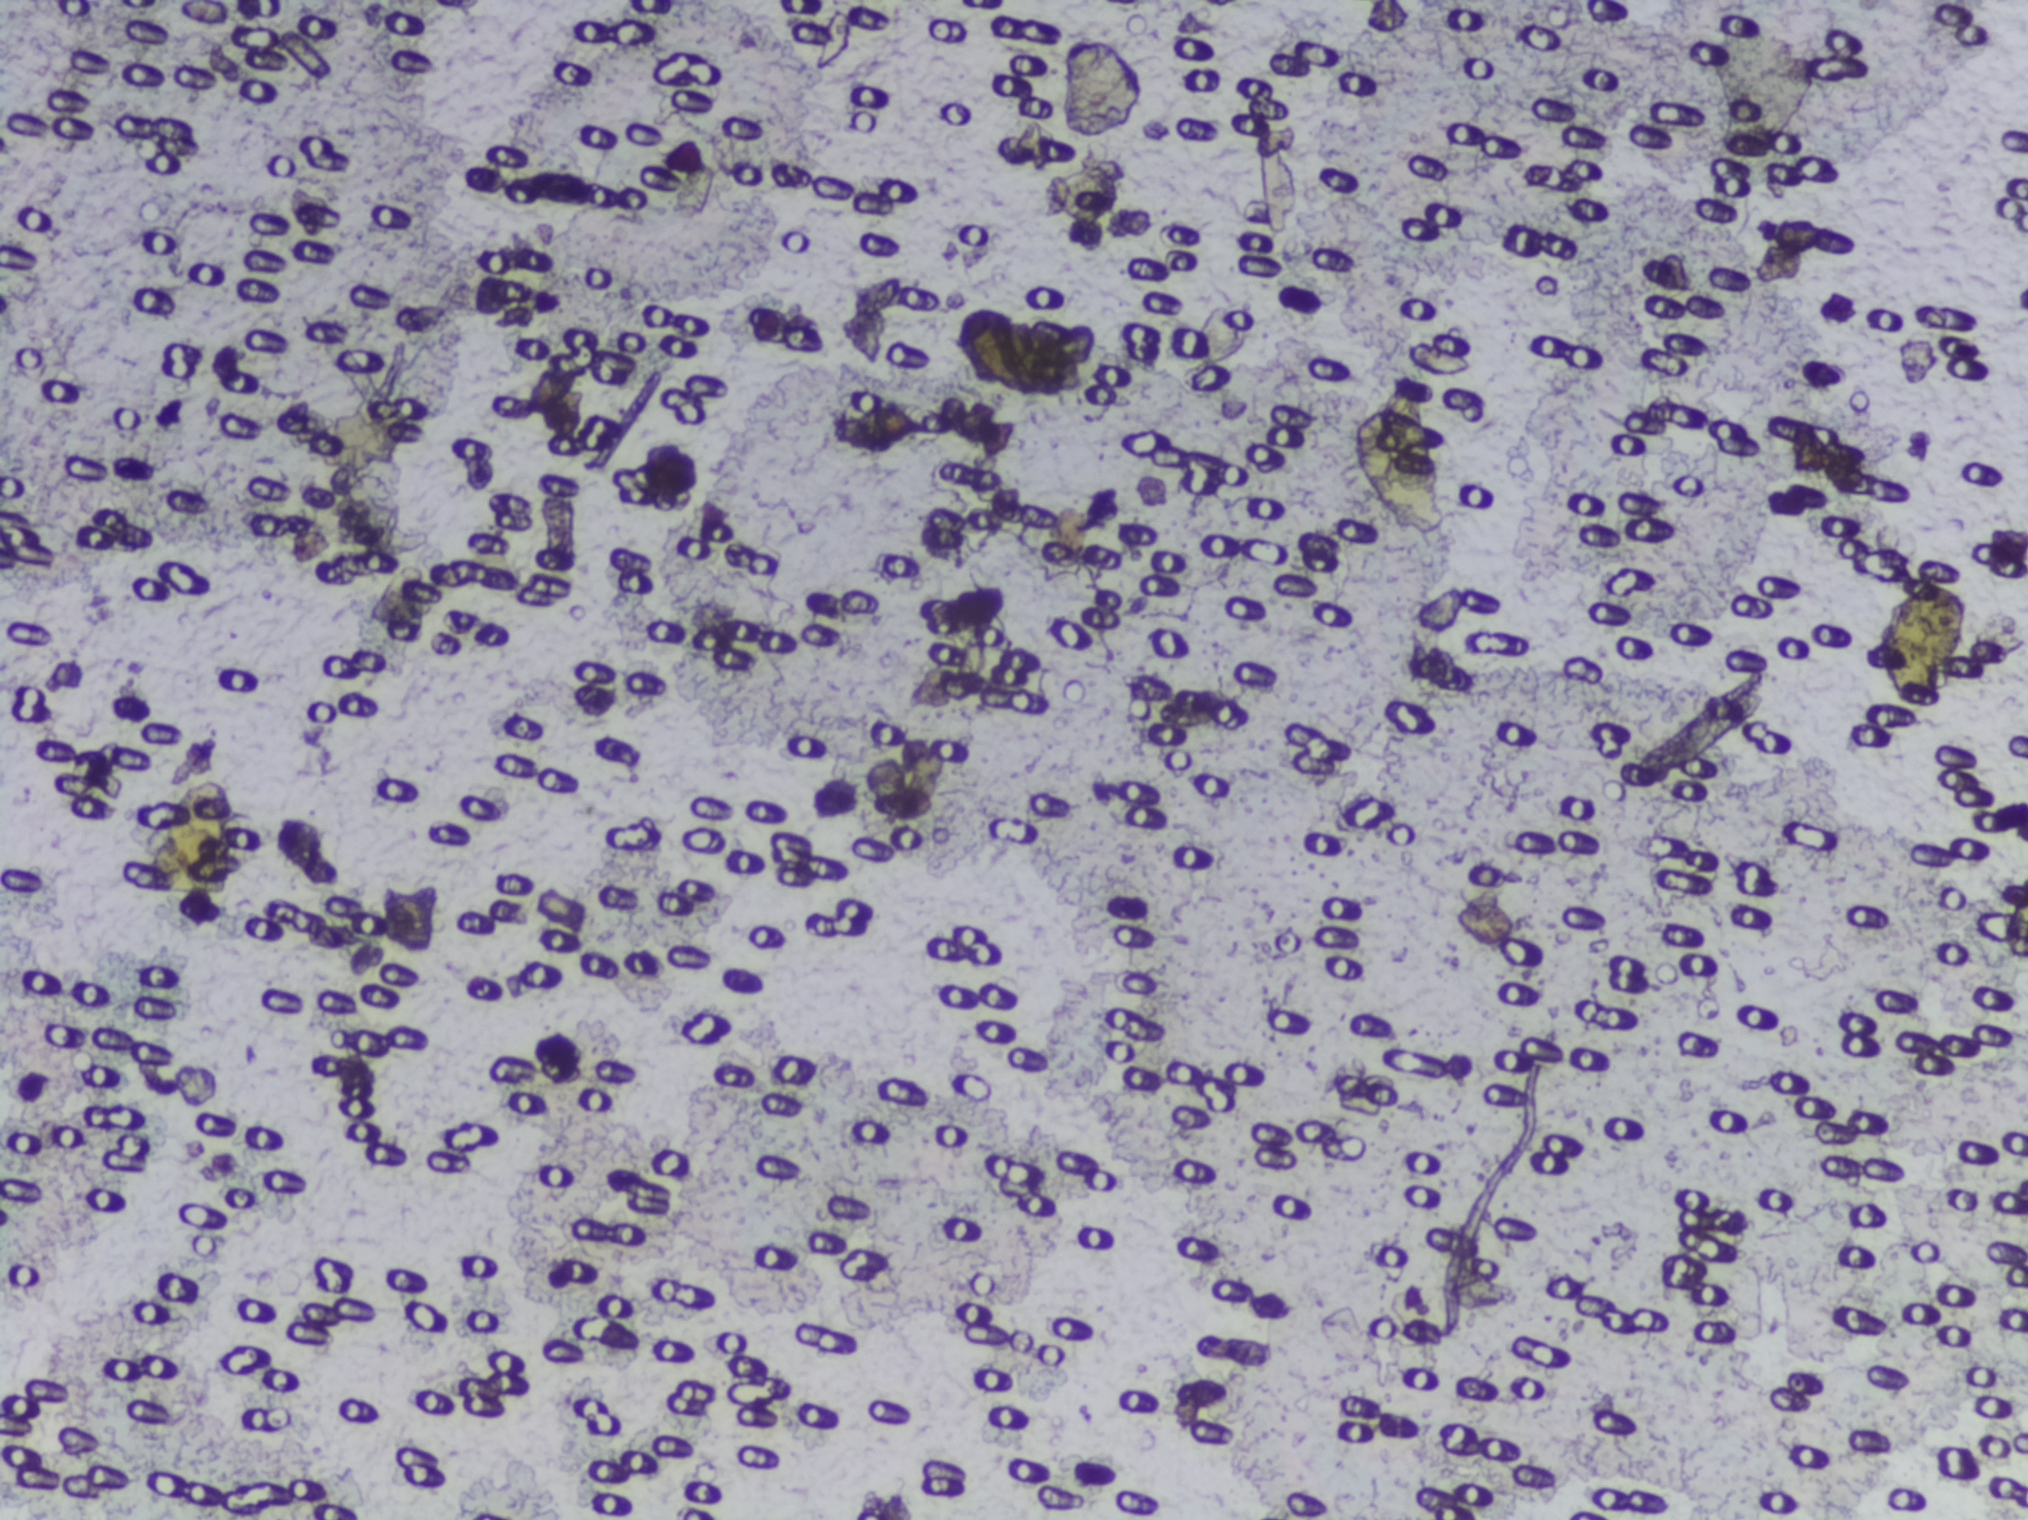
Microscope photograph (4× objective) of a membrane that a urine sample was filtered through. The image covers about 1.5 × 1.1 mm of the membrane.
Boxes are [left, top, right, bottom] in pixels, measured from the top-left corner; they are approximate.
The expert annotation outlines no Schistosoma egg in this image.